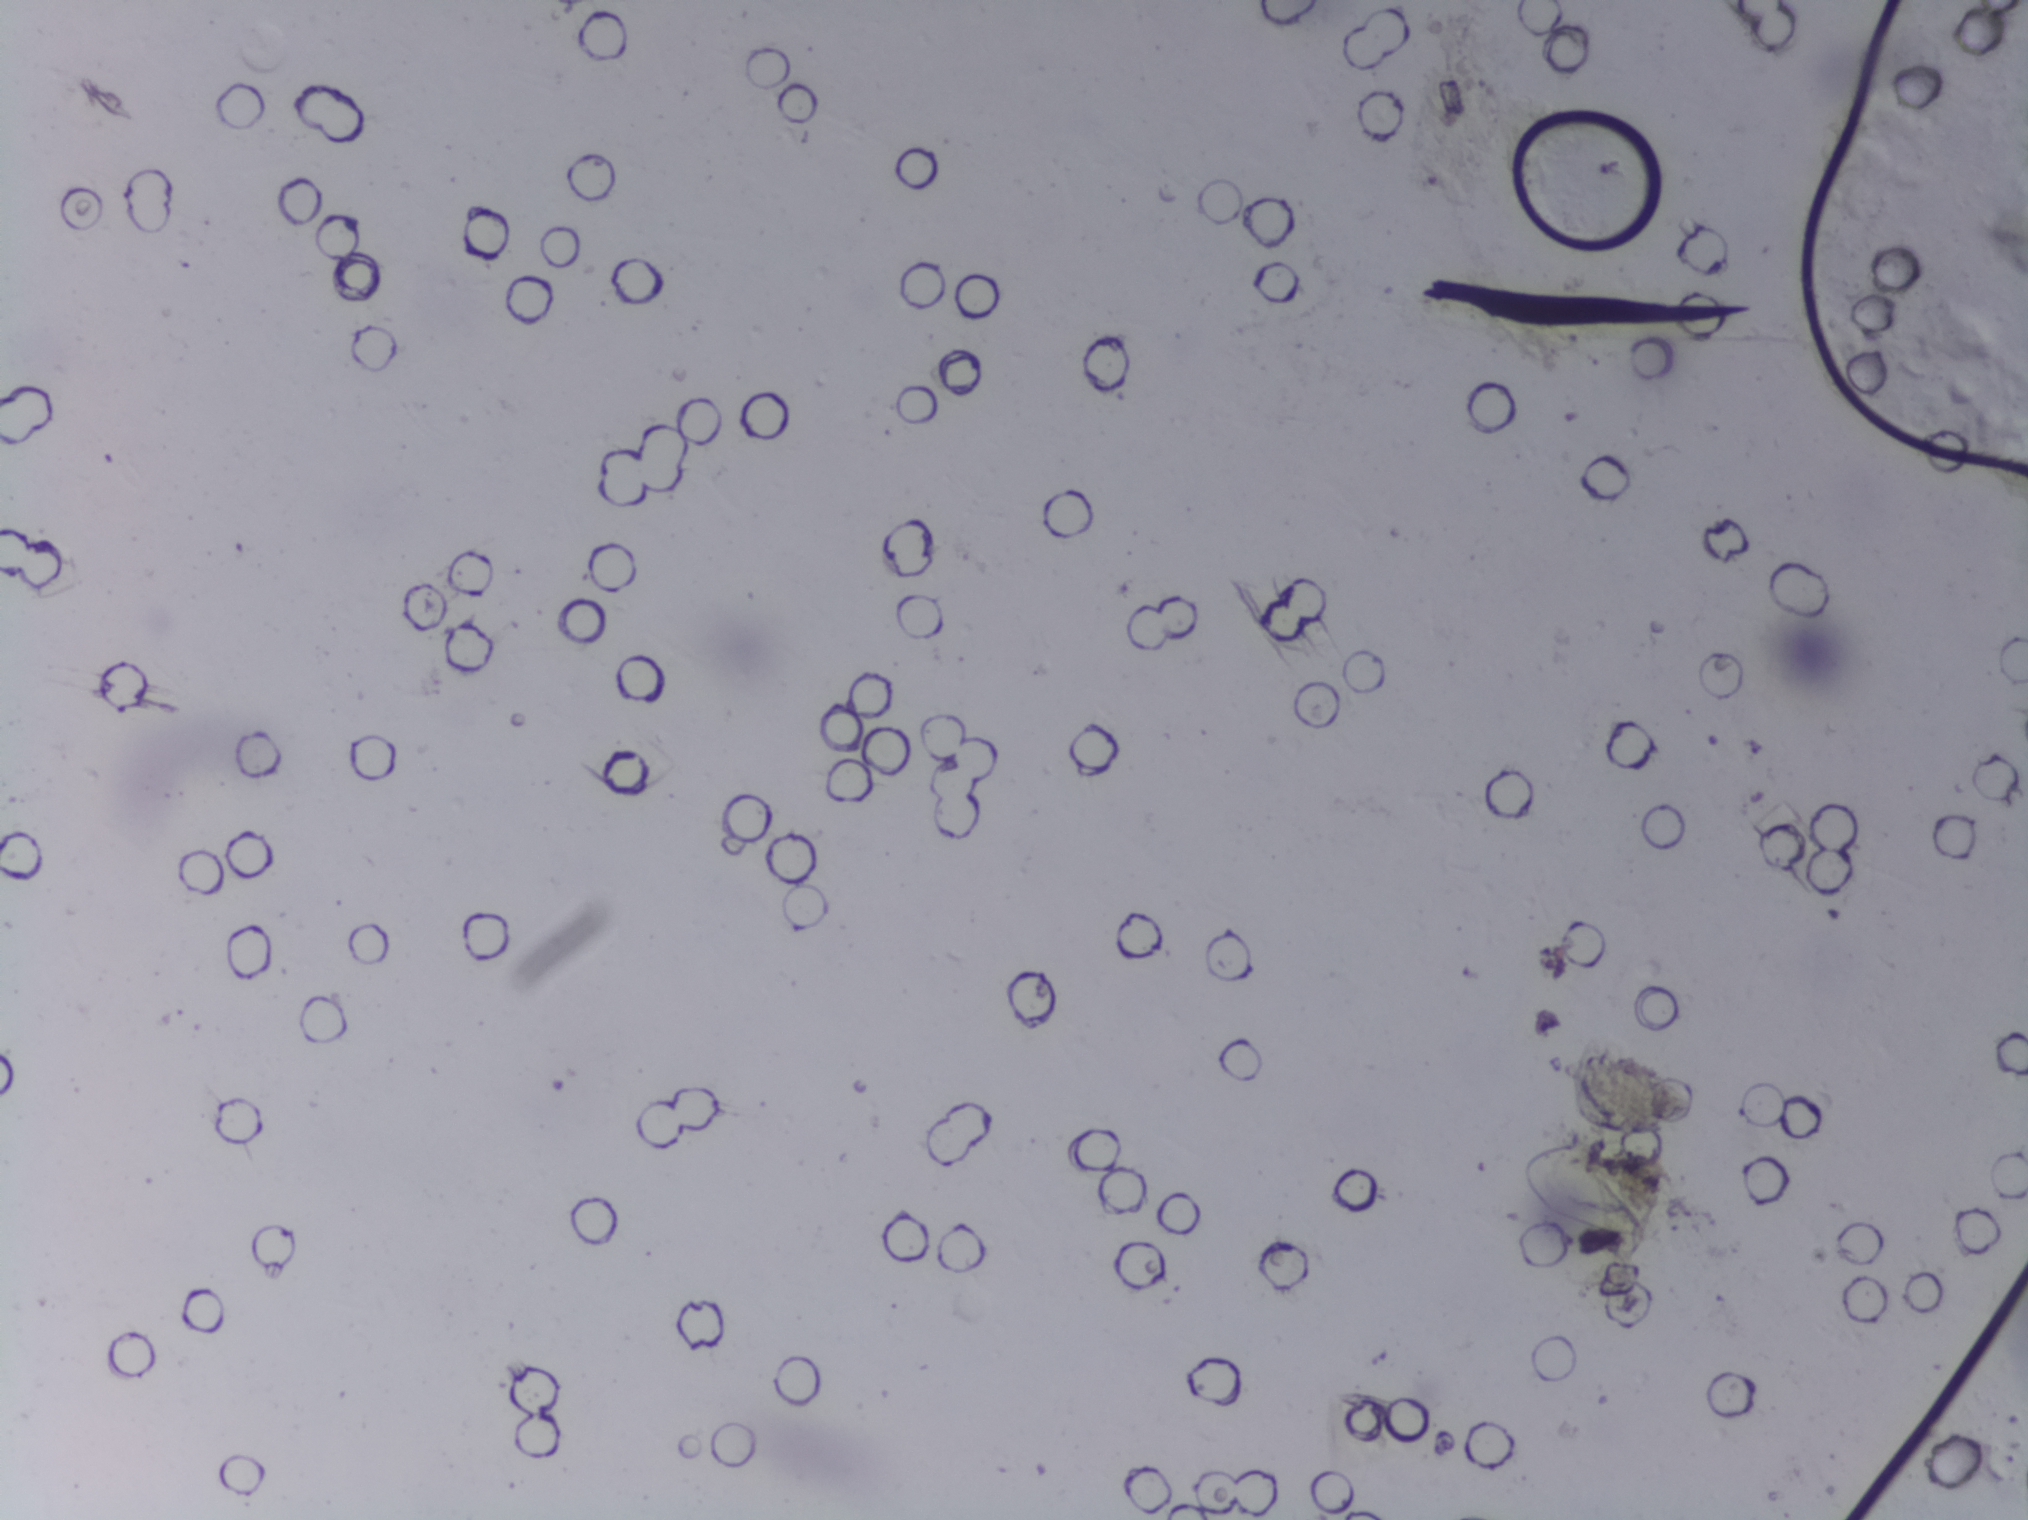
Photograph from an automated digital microscope: urine filter membrane, 4× objective.
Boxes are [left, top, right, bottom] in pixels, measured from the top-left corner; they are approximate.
One area of this image is outlined as Schistosoma eggs: [1521, 1140, 1669, 1238]. Eggs that touch can end up inside the same outlined area.